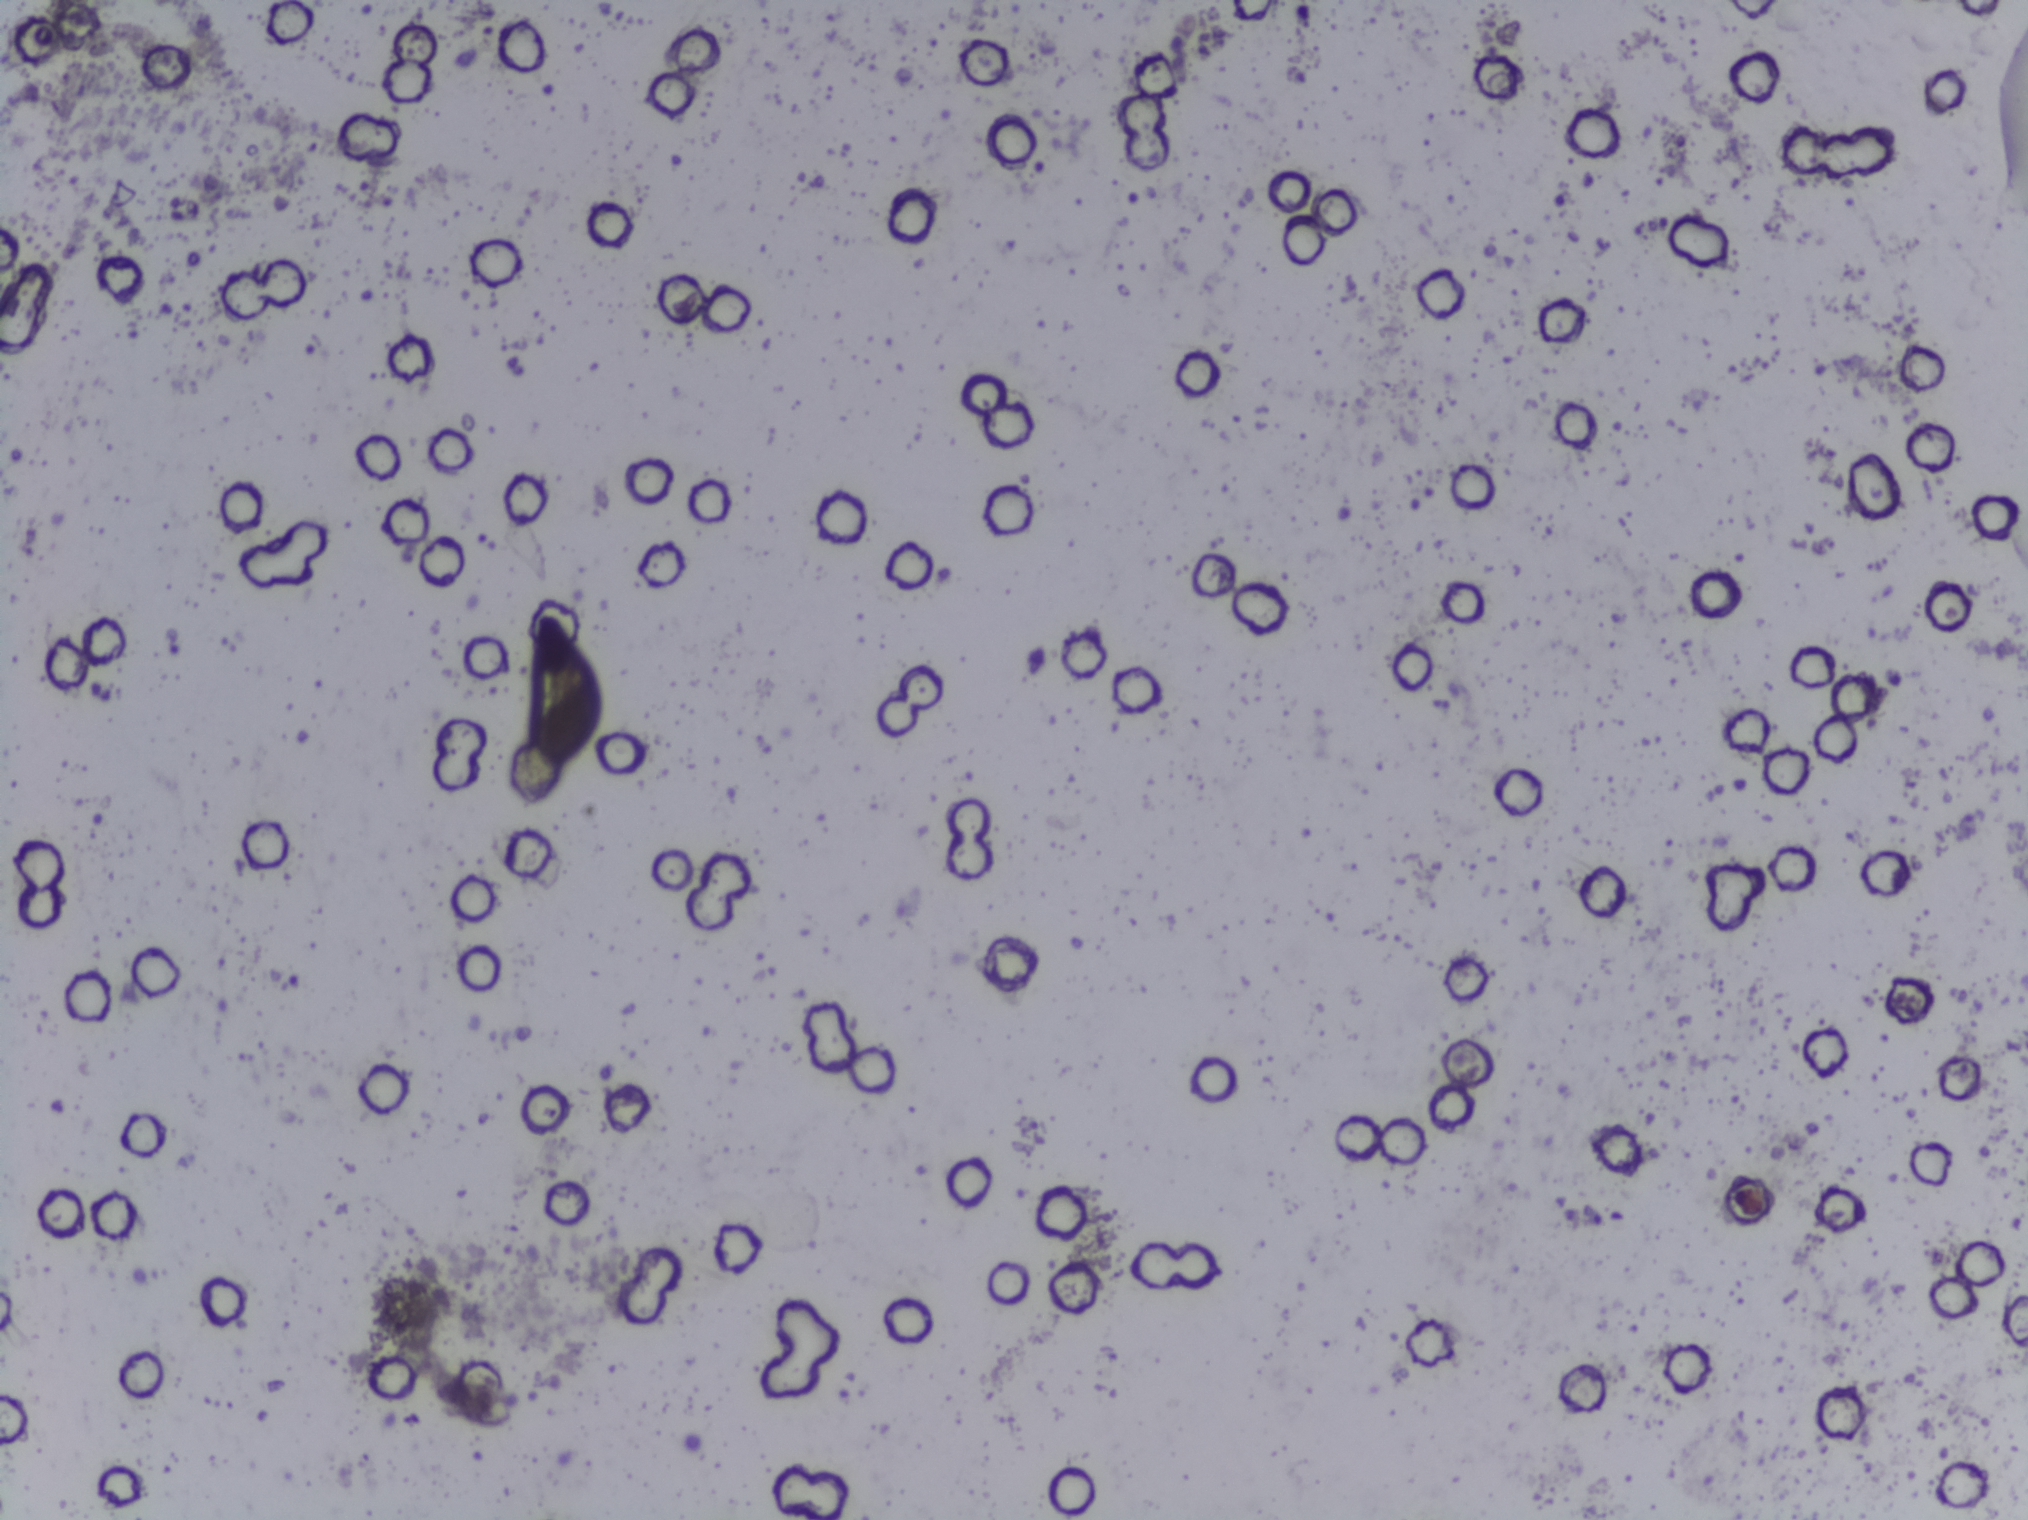
Photograph from an automated digital microscope: urine filter membrane, 4× objective.
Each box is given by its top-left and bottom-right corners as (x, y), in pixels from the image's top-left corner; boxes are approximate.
Schistosoma eggs: none outlined.